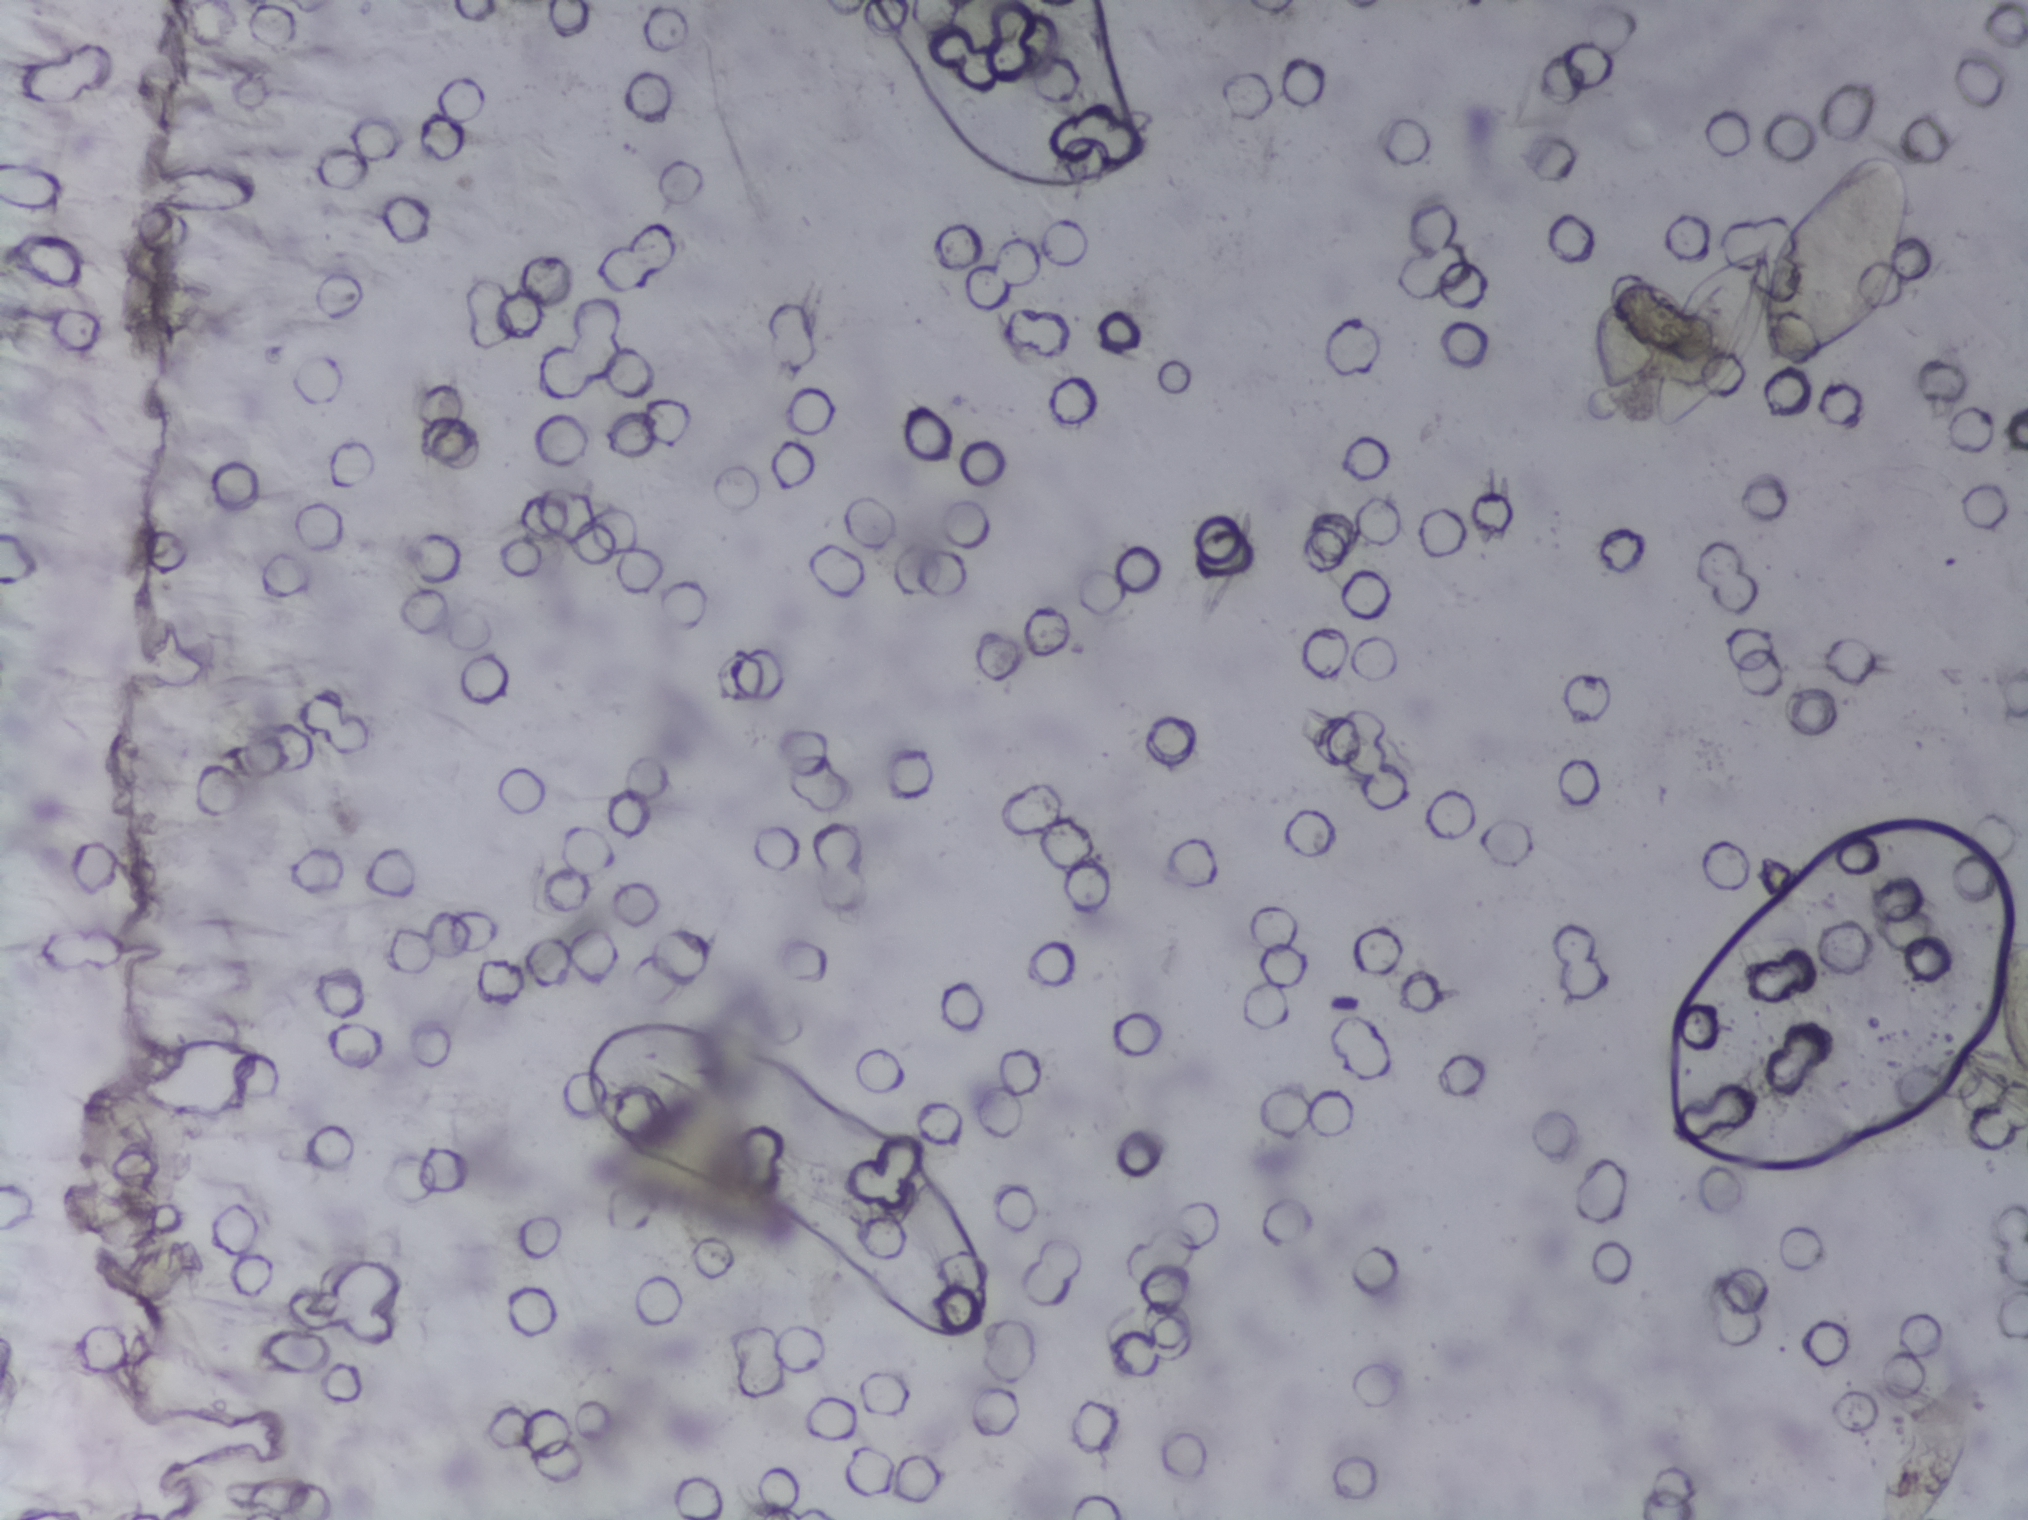
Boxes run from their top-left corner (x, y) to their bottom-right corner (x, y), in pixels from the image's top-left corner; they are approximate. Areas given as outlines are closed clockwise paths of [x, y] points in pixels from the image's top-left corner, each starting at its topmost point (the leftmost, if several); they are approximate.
Outlined Schistosoma egg areas, left to right:
1. outline [1867, 152], [1897, 155], [1915, 182], [1913, 249], [1894, 295], [1868, 327], [1794, 367], [1761, 366], [1755, 347], [1710, 413], [1665, 435], [1655, 430], [1650, 376], [1662, 329], [1687, 285], [1756, 238], [1771, 230], [1775, 235], [1826, 176]
2. box (1994, 934) to (2027, 1075) (reaching the right edge of the frame)
An outlined area can hold more than one egg. A marked egg may occasionally be S. mansoni rather than S. haematobium.
Microscope photograph (4× objective) of a membrane that a urine sample was filtered through.